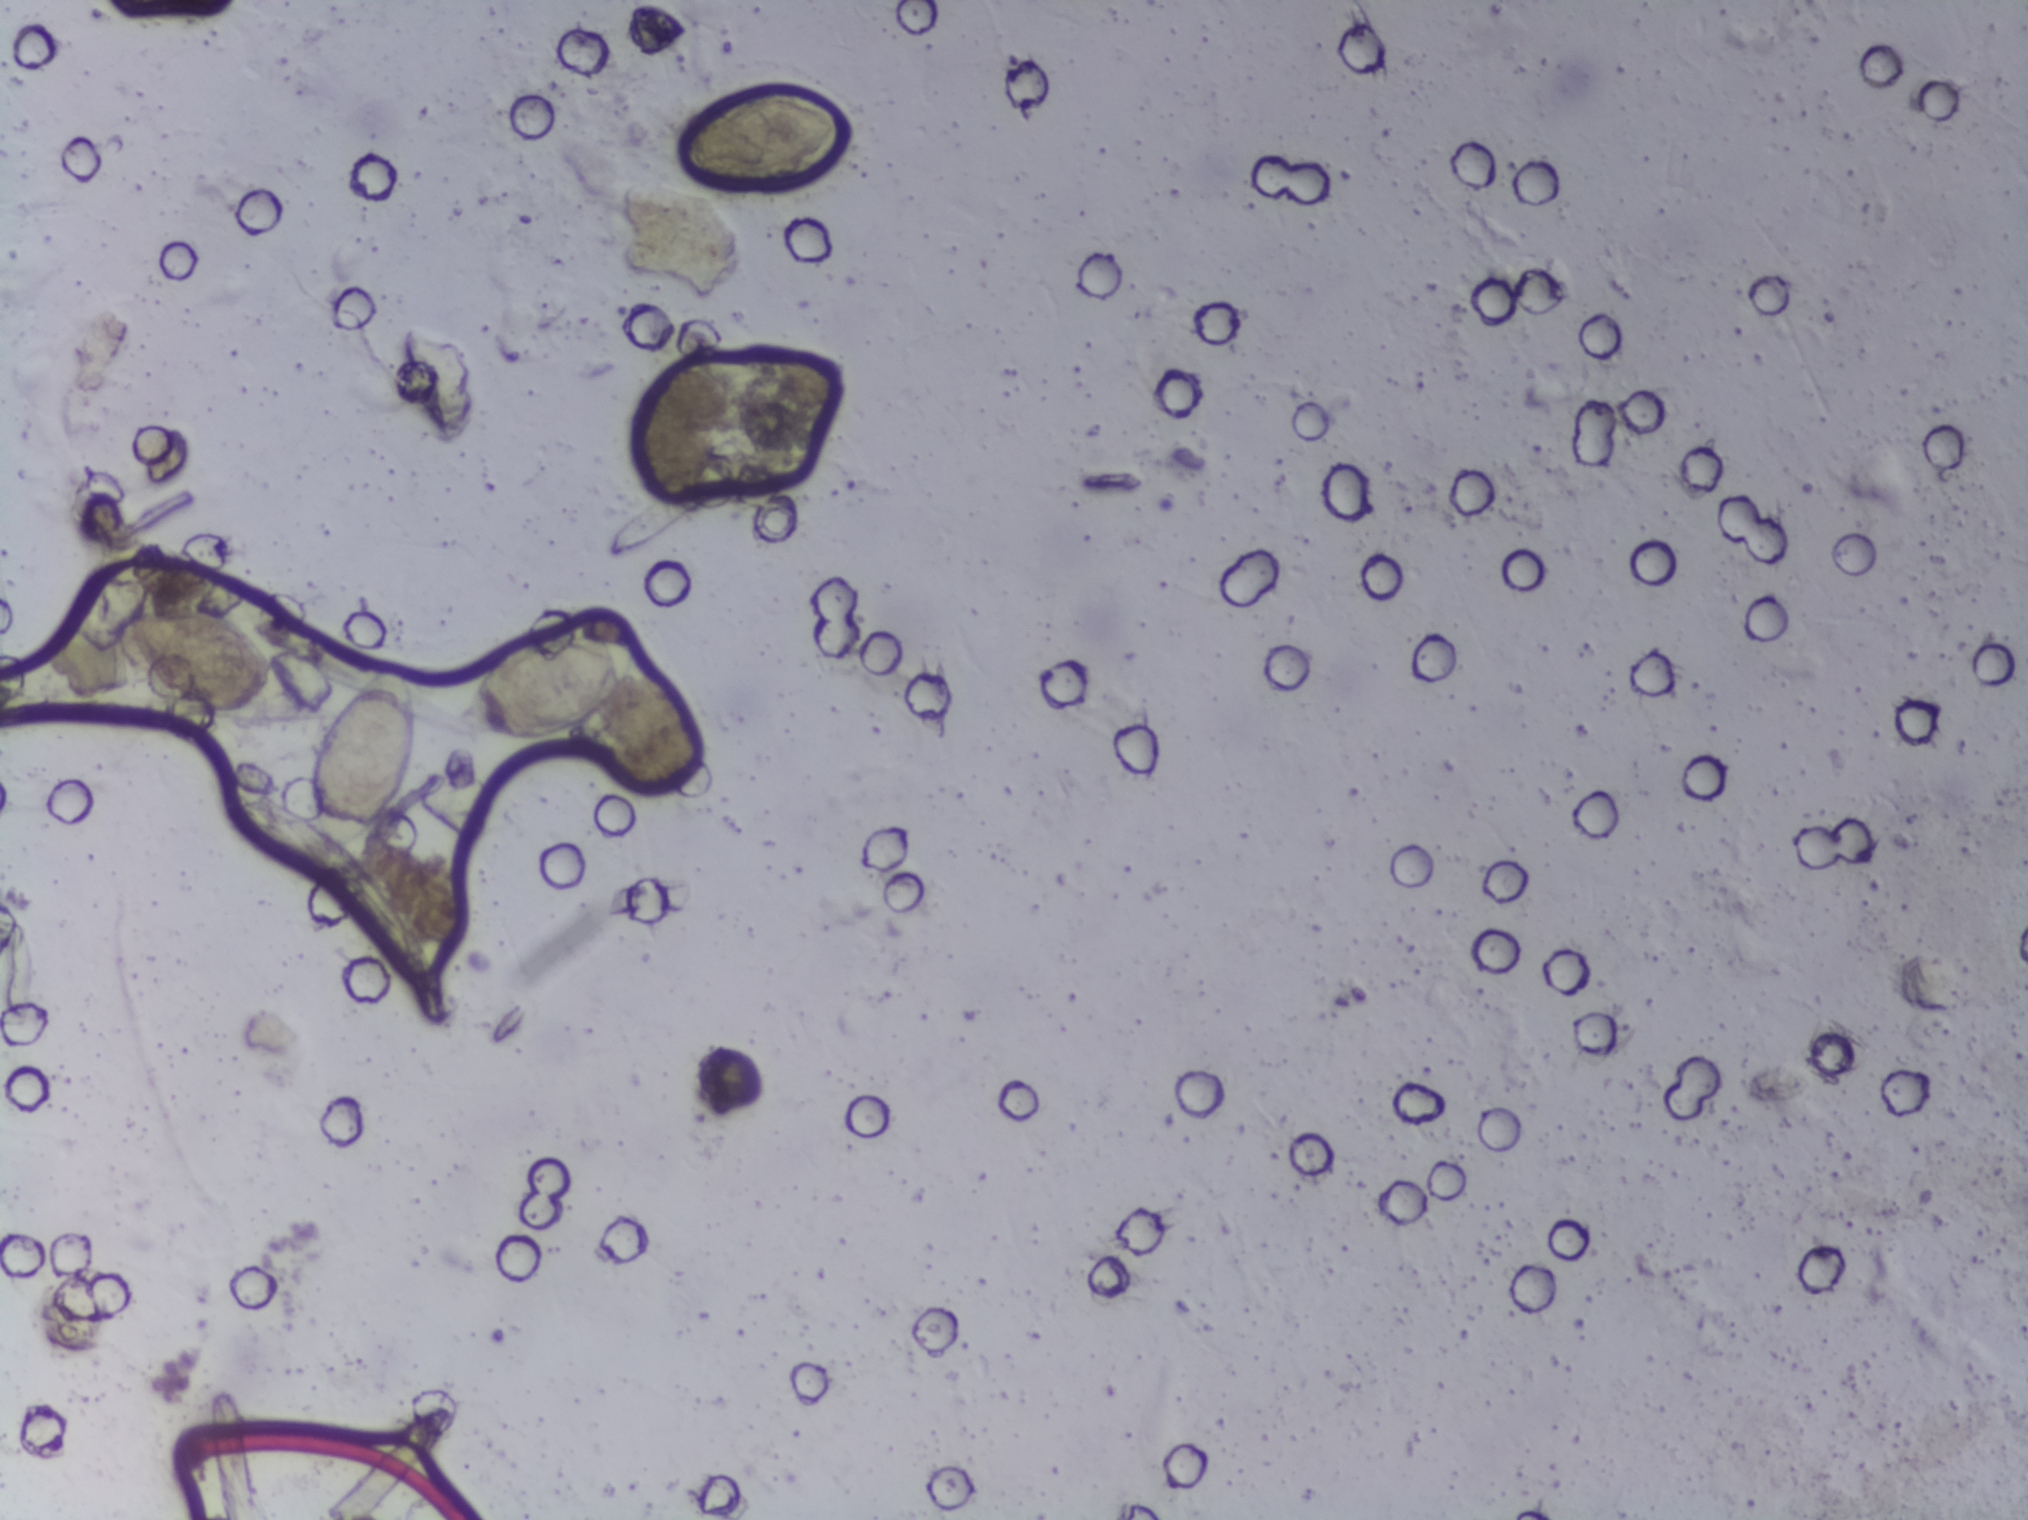
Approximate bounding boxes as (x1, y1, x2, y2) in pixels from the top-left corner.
Four areas of this image are outlined as Schistosoma eggs, from left to right: (108, 608, 313, 725); (307, 663, 418, 855); (448, 629, 643, 739); (675, 88, 860, 185). A single outlined area may contain several eggs.
Photomicrograph of a urine filtration membrane, 4× objective. The image covers about 1.5 × 1.1 mm of the membrane.